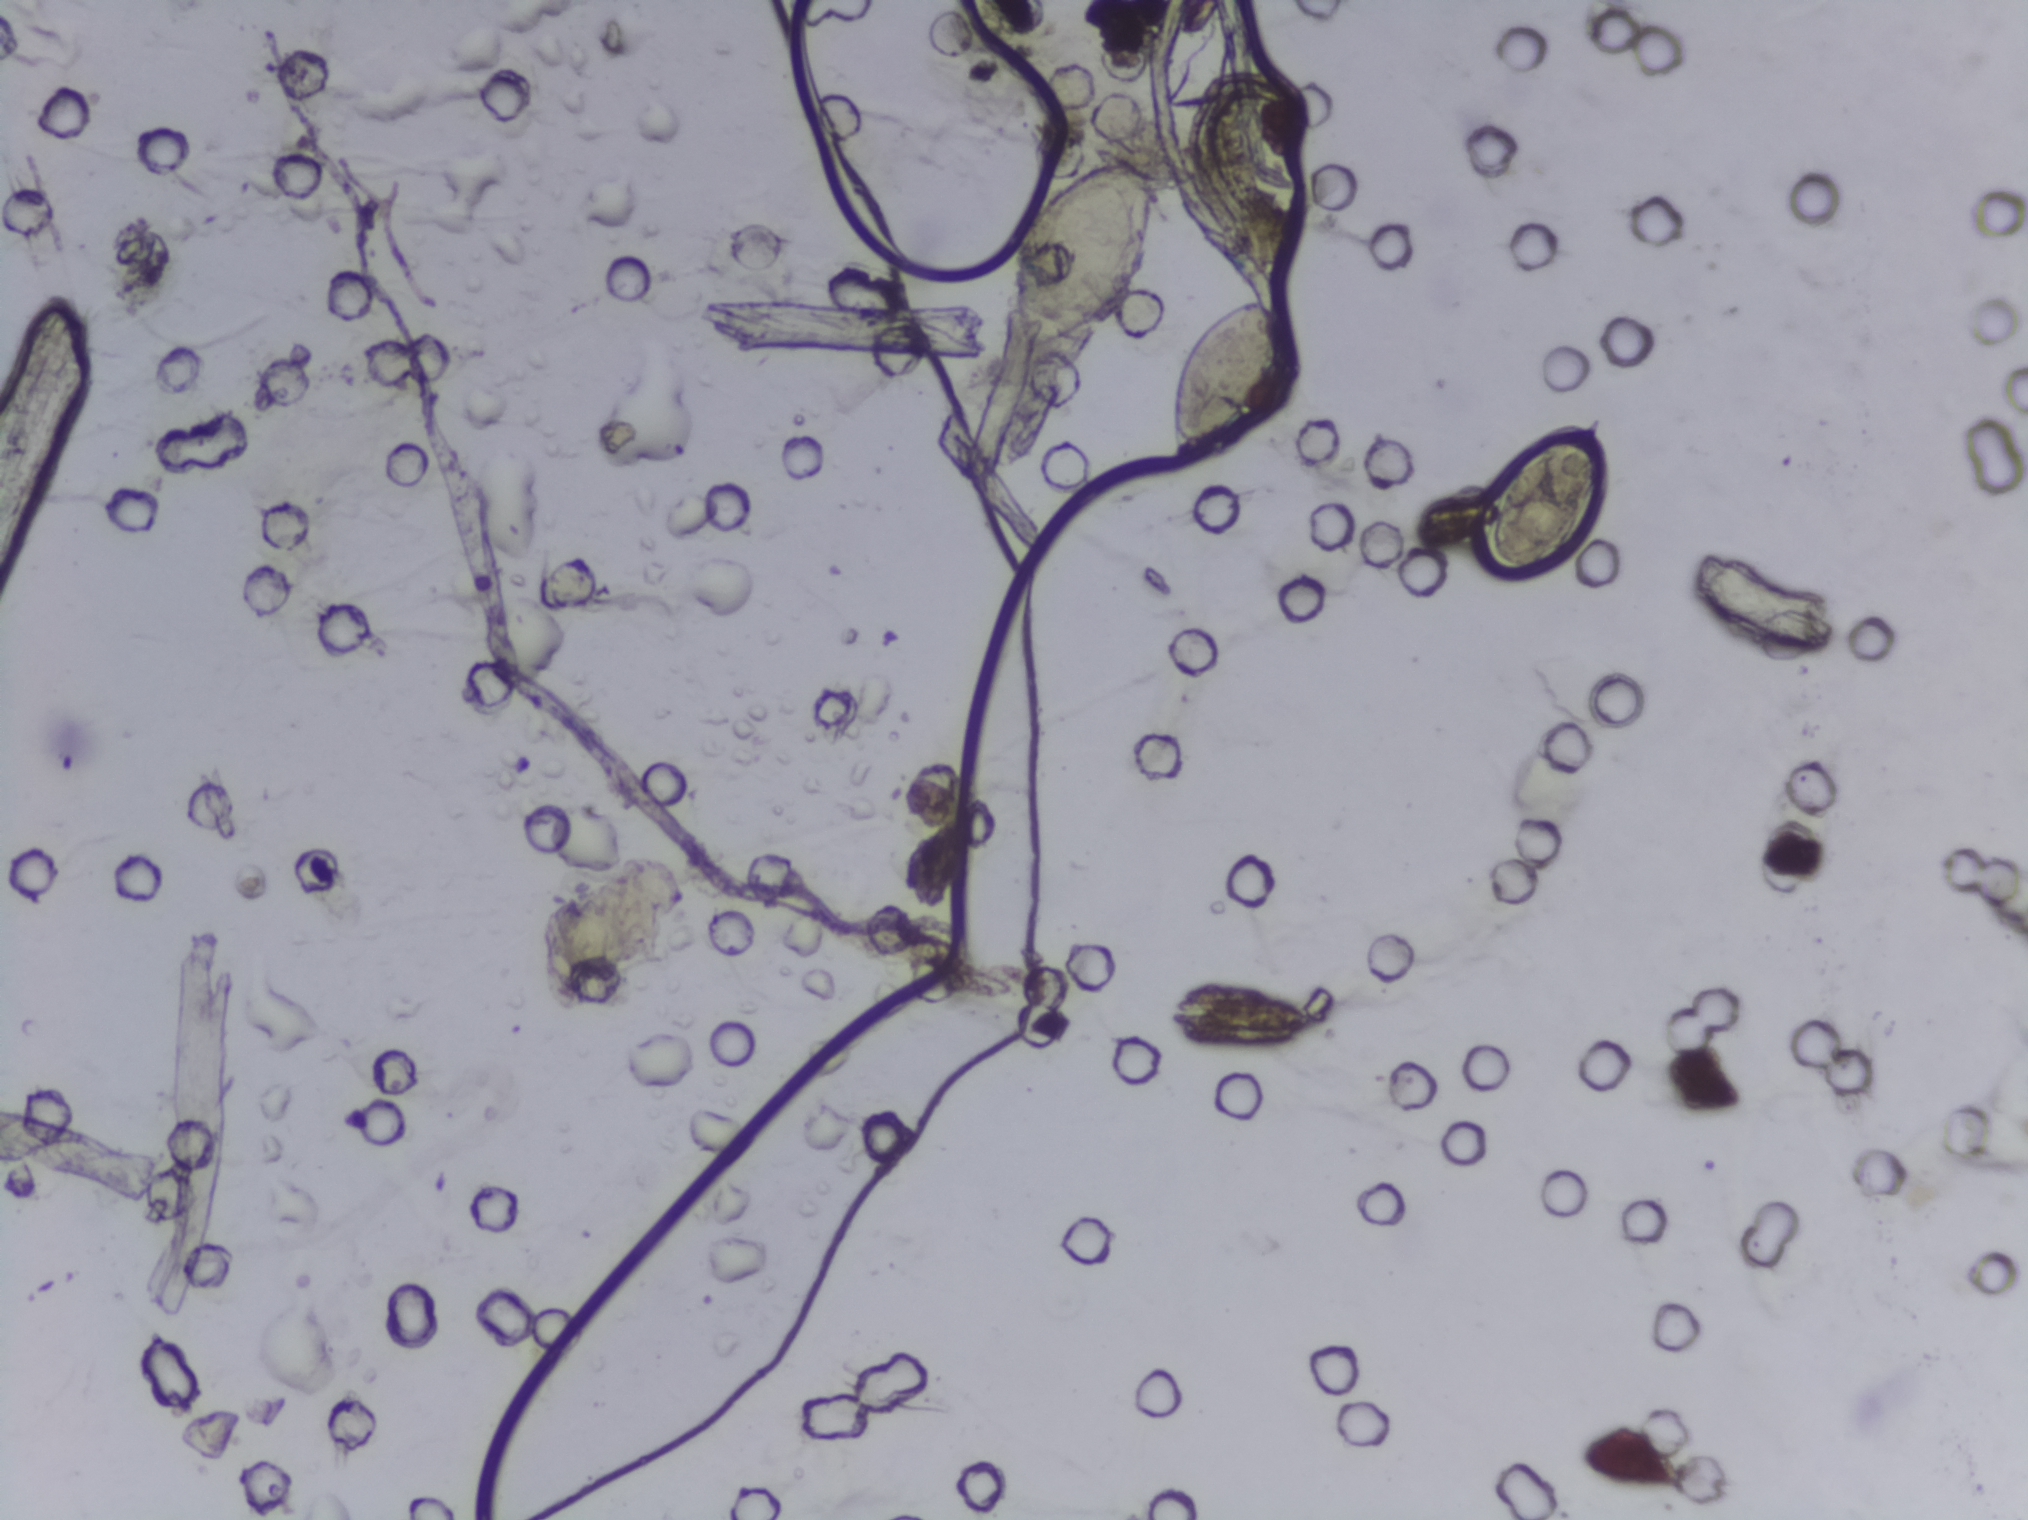
Urine filter membrane photographed through a 4× microscope objective.
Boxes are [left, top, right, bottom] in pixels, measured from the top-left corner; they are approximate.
The expert annotation outlines Schistosoma eggs at [1011, 154, 1164, 355]; [1167, 294, 1291, 471]; [1480, 406, 1609, 583]. About 1.7% of the image's pixels are marked (the marked pixels themselves, not the boxes around them). A single outlined area may contain several eggs. A marked egg may occasionally be S. mansoni rather than S. haematobium.